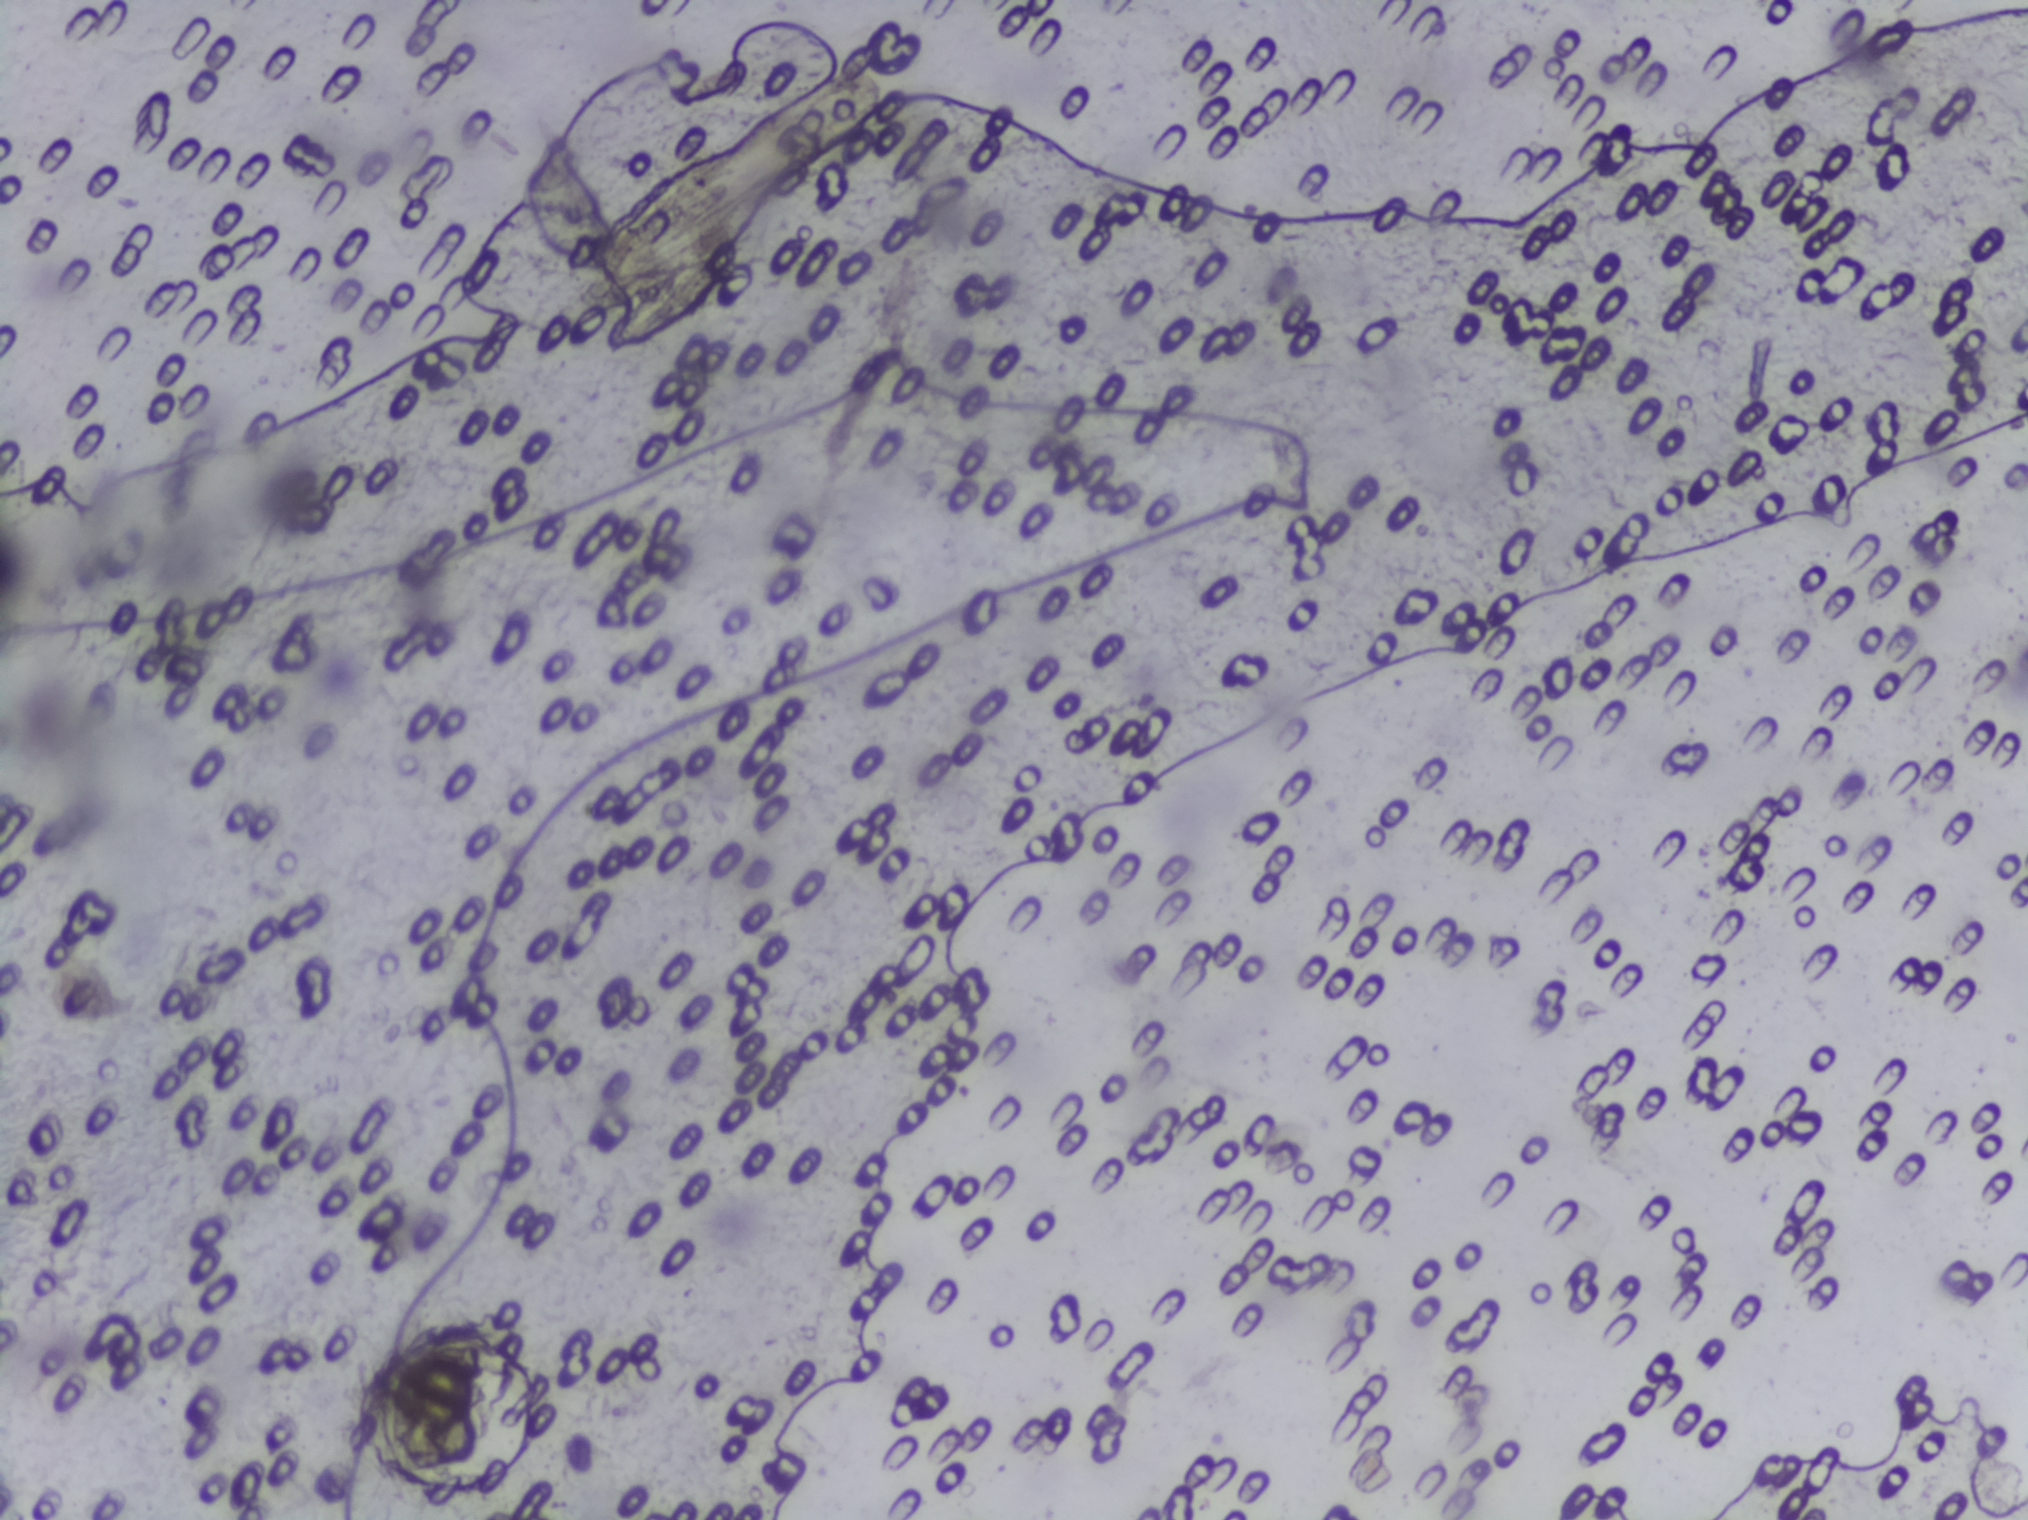
One field of view of a urine filter membrane, 4× objective, 2028 × 1520 pixels.
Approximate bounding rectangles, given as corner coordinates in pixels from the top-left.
No area of this image was outlined as a Schistosoma egg.